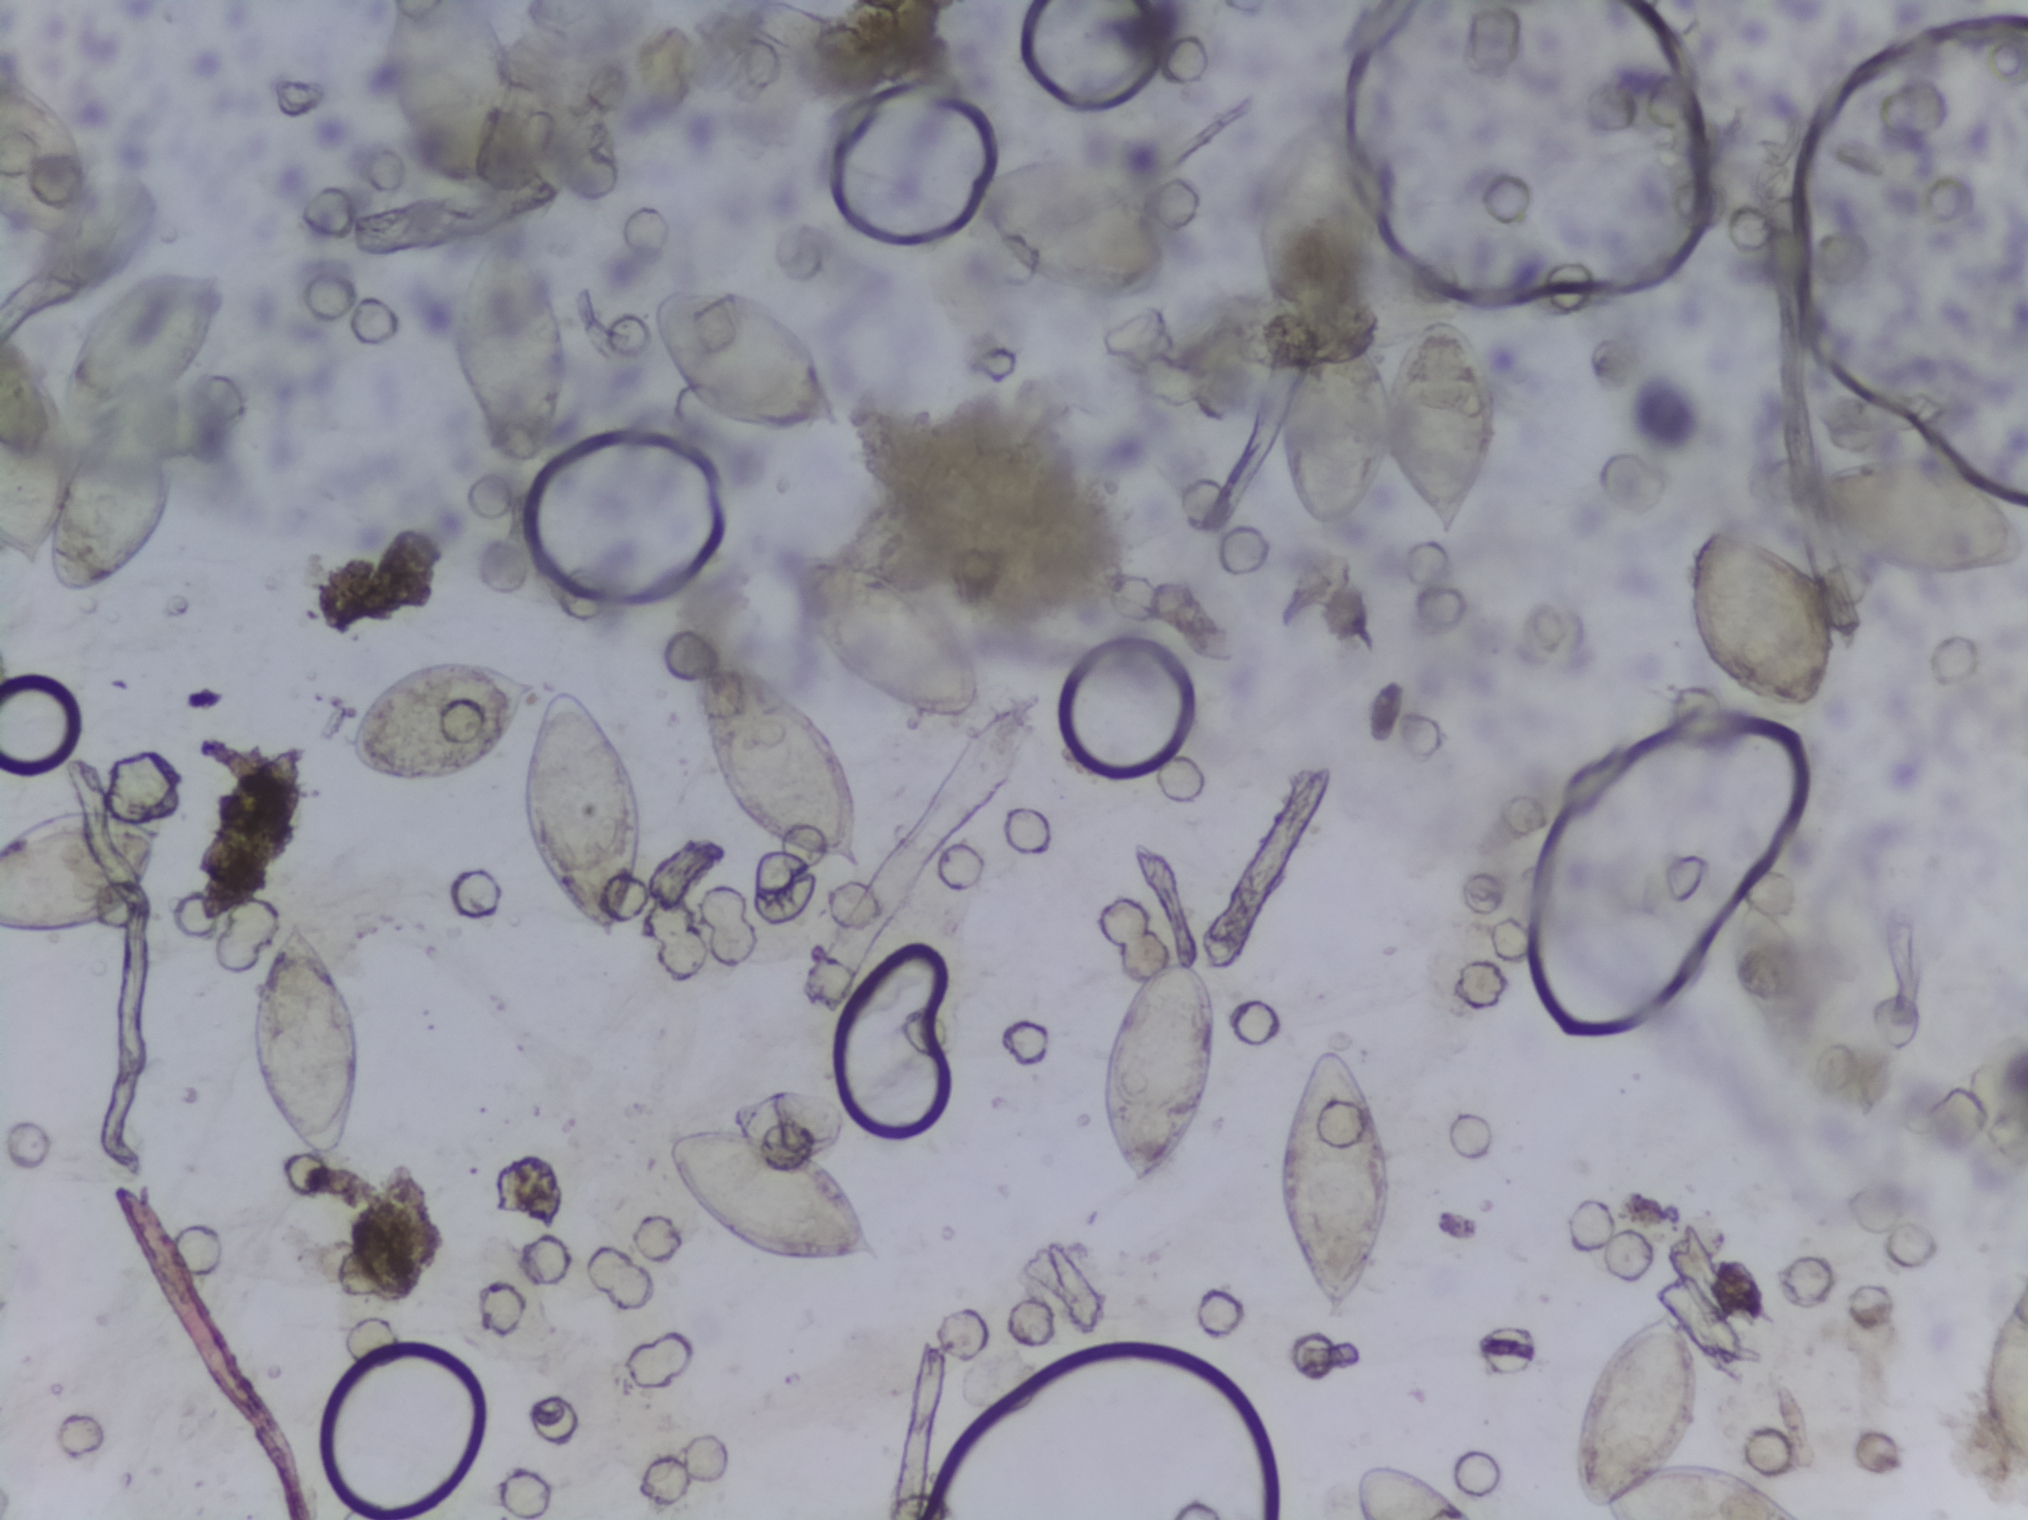
Microscope photograph (4× objective) of a membrane that a urine sample was filtered through. Field of view: about 1.5 mm wide and 1.1 mm high.
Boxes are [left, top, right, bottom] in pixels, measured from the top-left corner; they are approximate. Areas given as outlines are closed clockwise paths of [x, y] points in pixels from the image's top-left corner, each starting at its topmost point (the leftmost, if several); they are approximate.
Schistosoma eggs, outlined areas: box [0, 61, 92, 250] (reaching the left edge of the frame); box [0, 264, 225, 593] (a cluster of eggs; reaching the left edge of the frame); box [0, 800, 165, 940] (reaching the left edge of the frame); box [251, 914, 365, 1171]; box [344, 656, 536, 784]; box [384, 0, 525, 190] (reaching the top edge of the frame); box [453, 222, 571, 472]; box [517, 687, 644, 950]; box [647, 284, 843, 434]; box [660, 1122, 881, 1265]; box [694, 660, 868, 873]; box [781, 551, 984, 725]; box [961, 155, 1171, 303]; box [1102, 955, 1221, 1192]; outline [1323, 102], [1342, 107], [1369, 130], [1389, 181], [1390, 228], [1369, 287], [1349, 315], [1388, 372], [1414, 325], [1428, 314], [1448, 313], [1467, 326], [1494, 377], [1492, 458], [1450, 549], [1389, 468], [1355, 527], [1311, 530], [1296, 513], [1273, 452], [1280, 375], [1302, 325], [1277, 308], [1259, 273], [1255, 211], [1285, 141] (a cluster of eggs); box [1279, 1040, 1391, 1328]; box [1354, 1460, 1472, 1519] (reaching the bottom edge of the frame); box [1569, 1303, 1802, 1519] (reaching the bottom edge of the frame); box [1687, 521, 1841, 712]; box [1797, 454, 2027, 585] (reaching the right edge of the frame); box [1985, 1266, 2027, 1469] (reaching the right edge of the frame). An outlined area can hold more than one egg.